Photograph from an automated digital microscope: urine filter membrane, 4× objective. The image covers about 1.5 × 1.1 mm of the membrane.
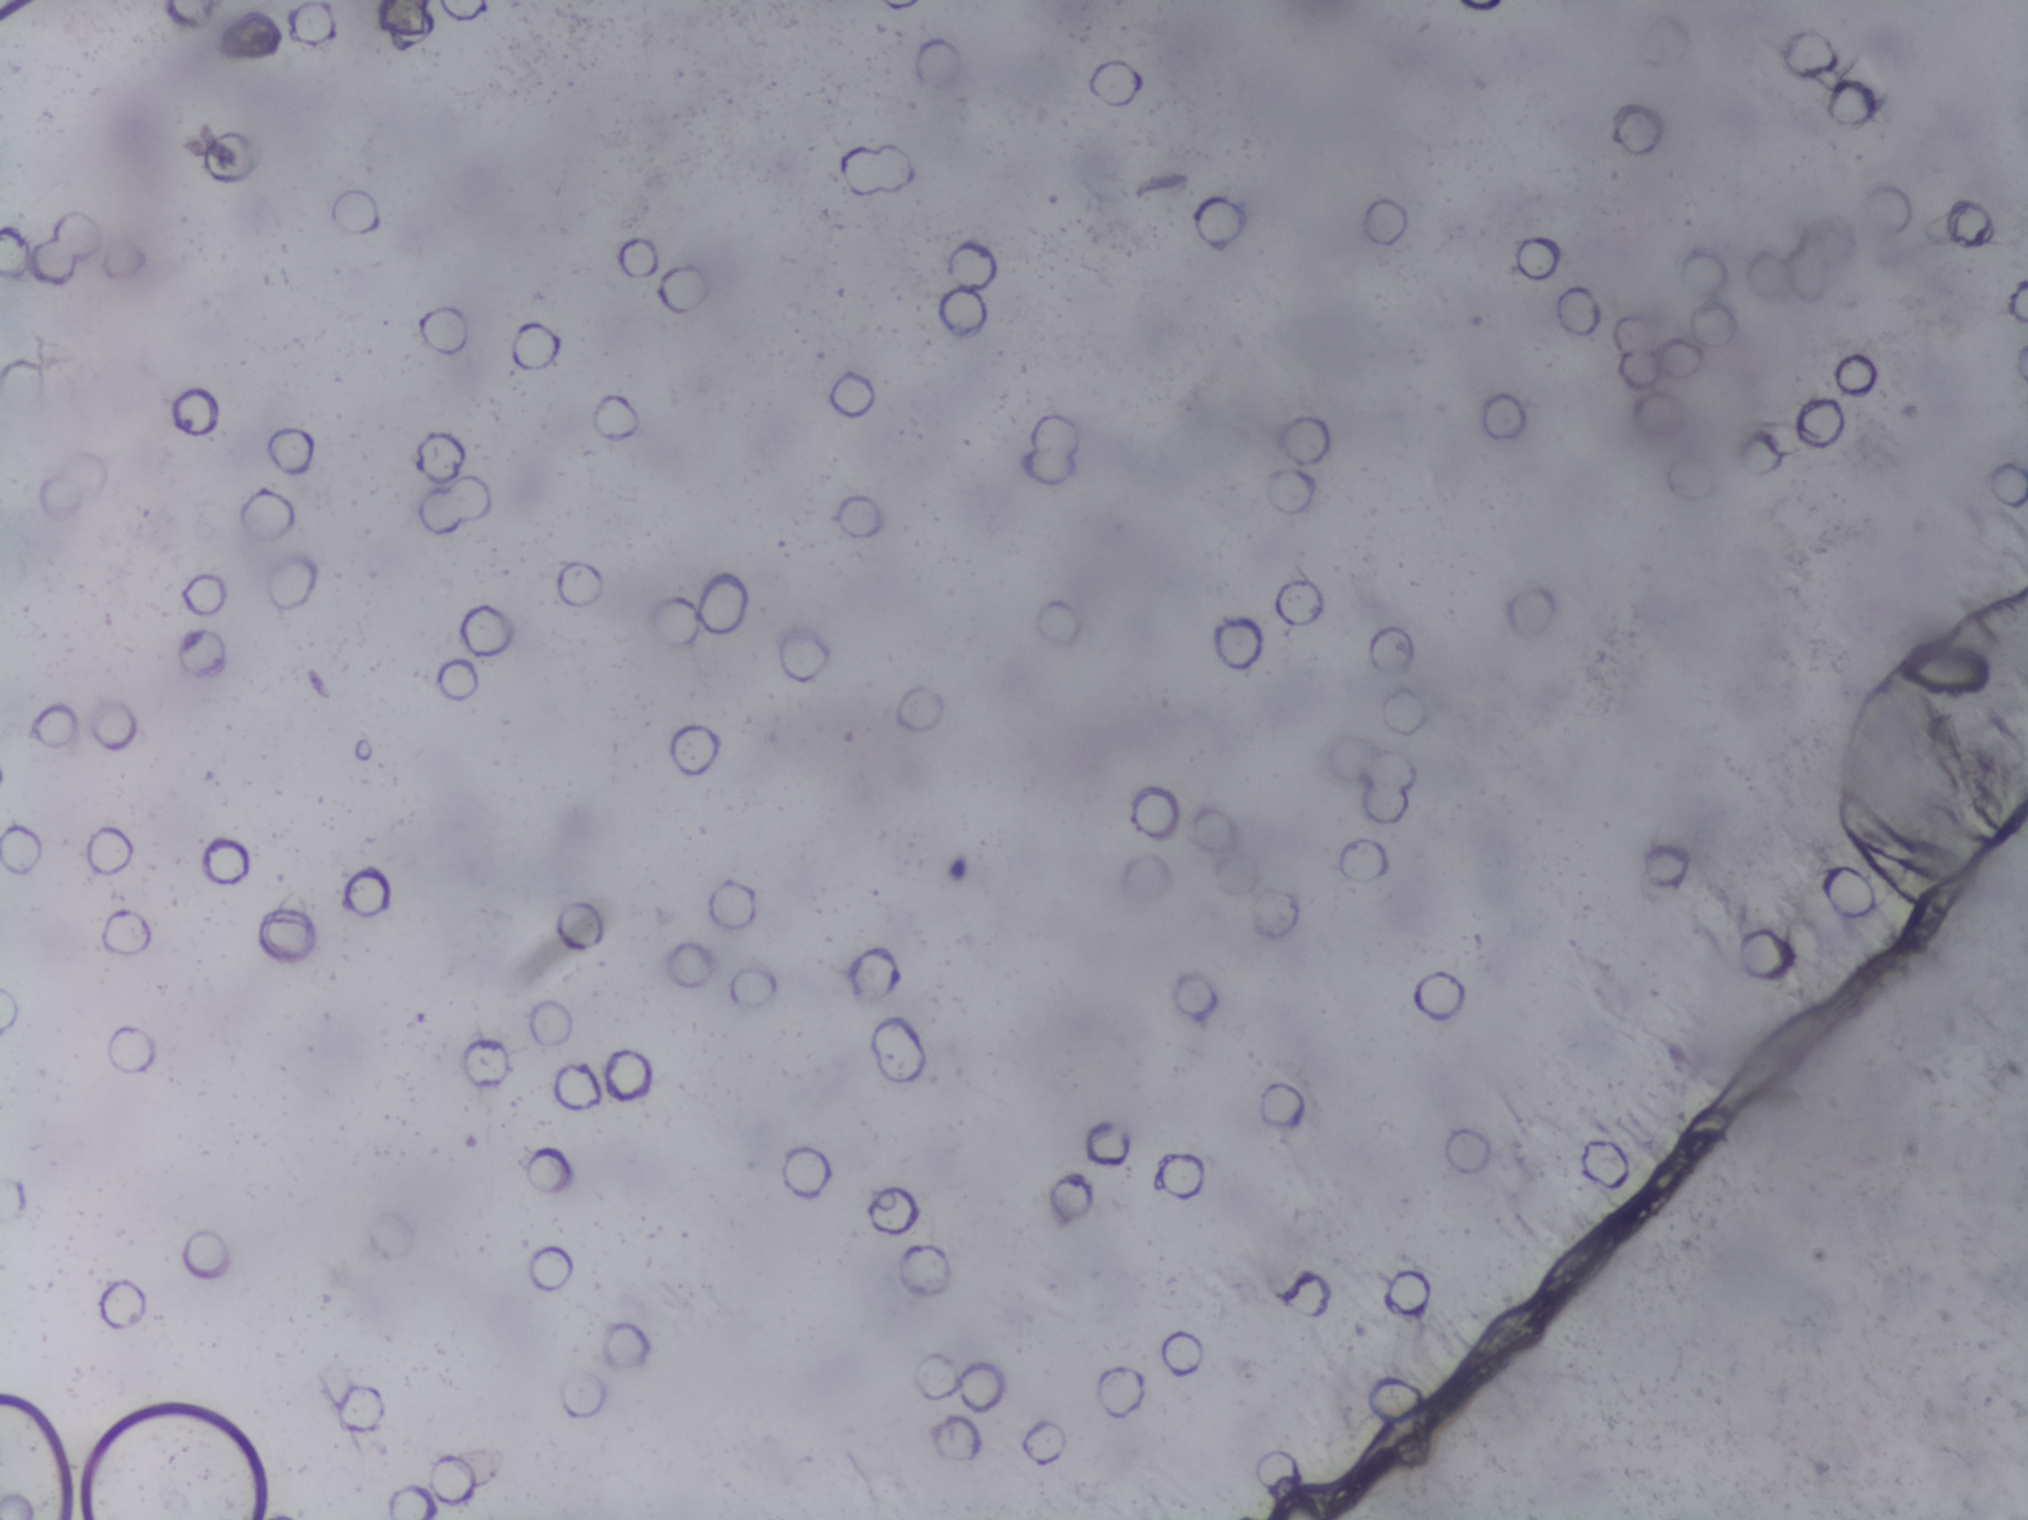
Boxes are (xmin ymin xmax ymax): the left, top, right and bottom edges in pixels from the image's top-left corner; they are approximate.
The expert annotation outlines no Schistosoma egg in this image.